Photograph from an automated digital microscope: urine filter membrane, 4× objective.
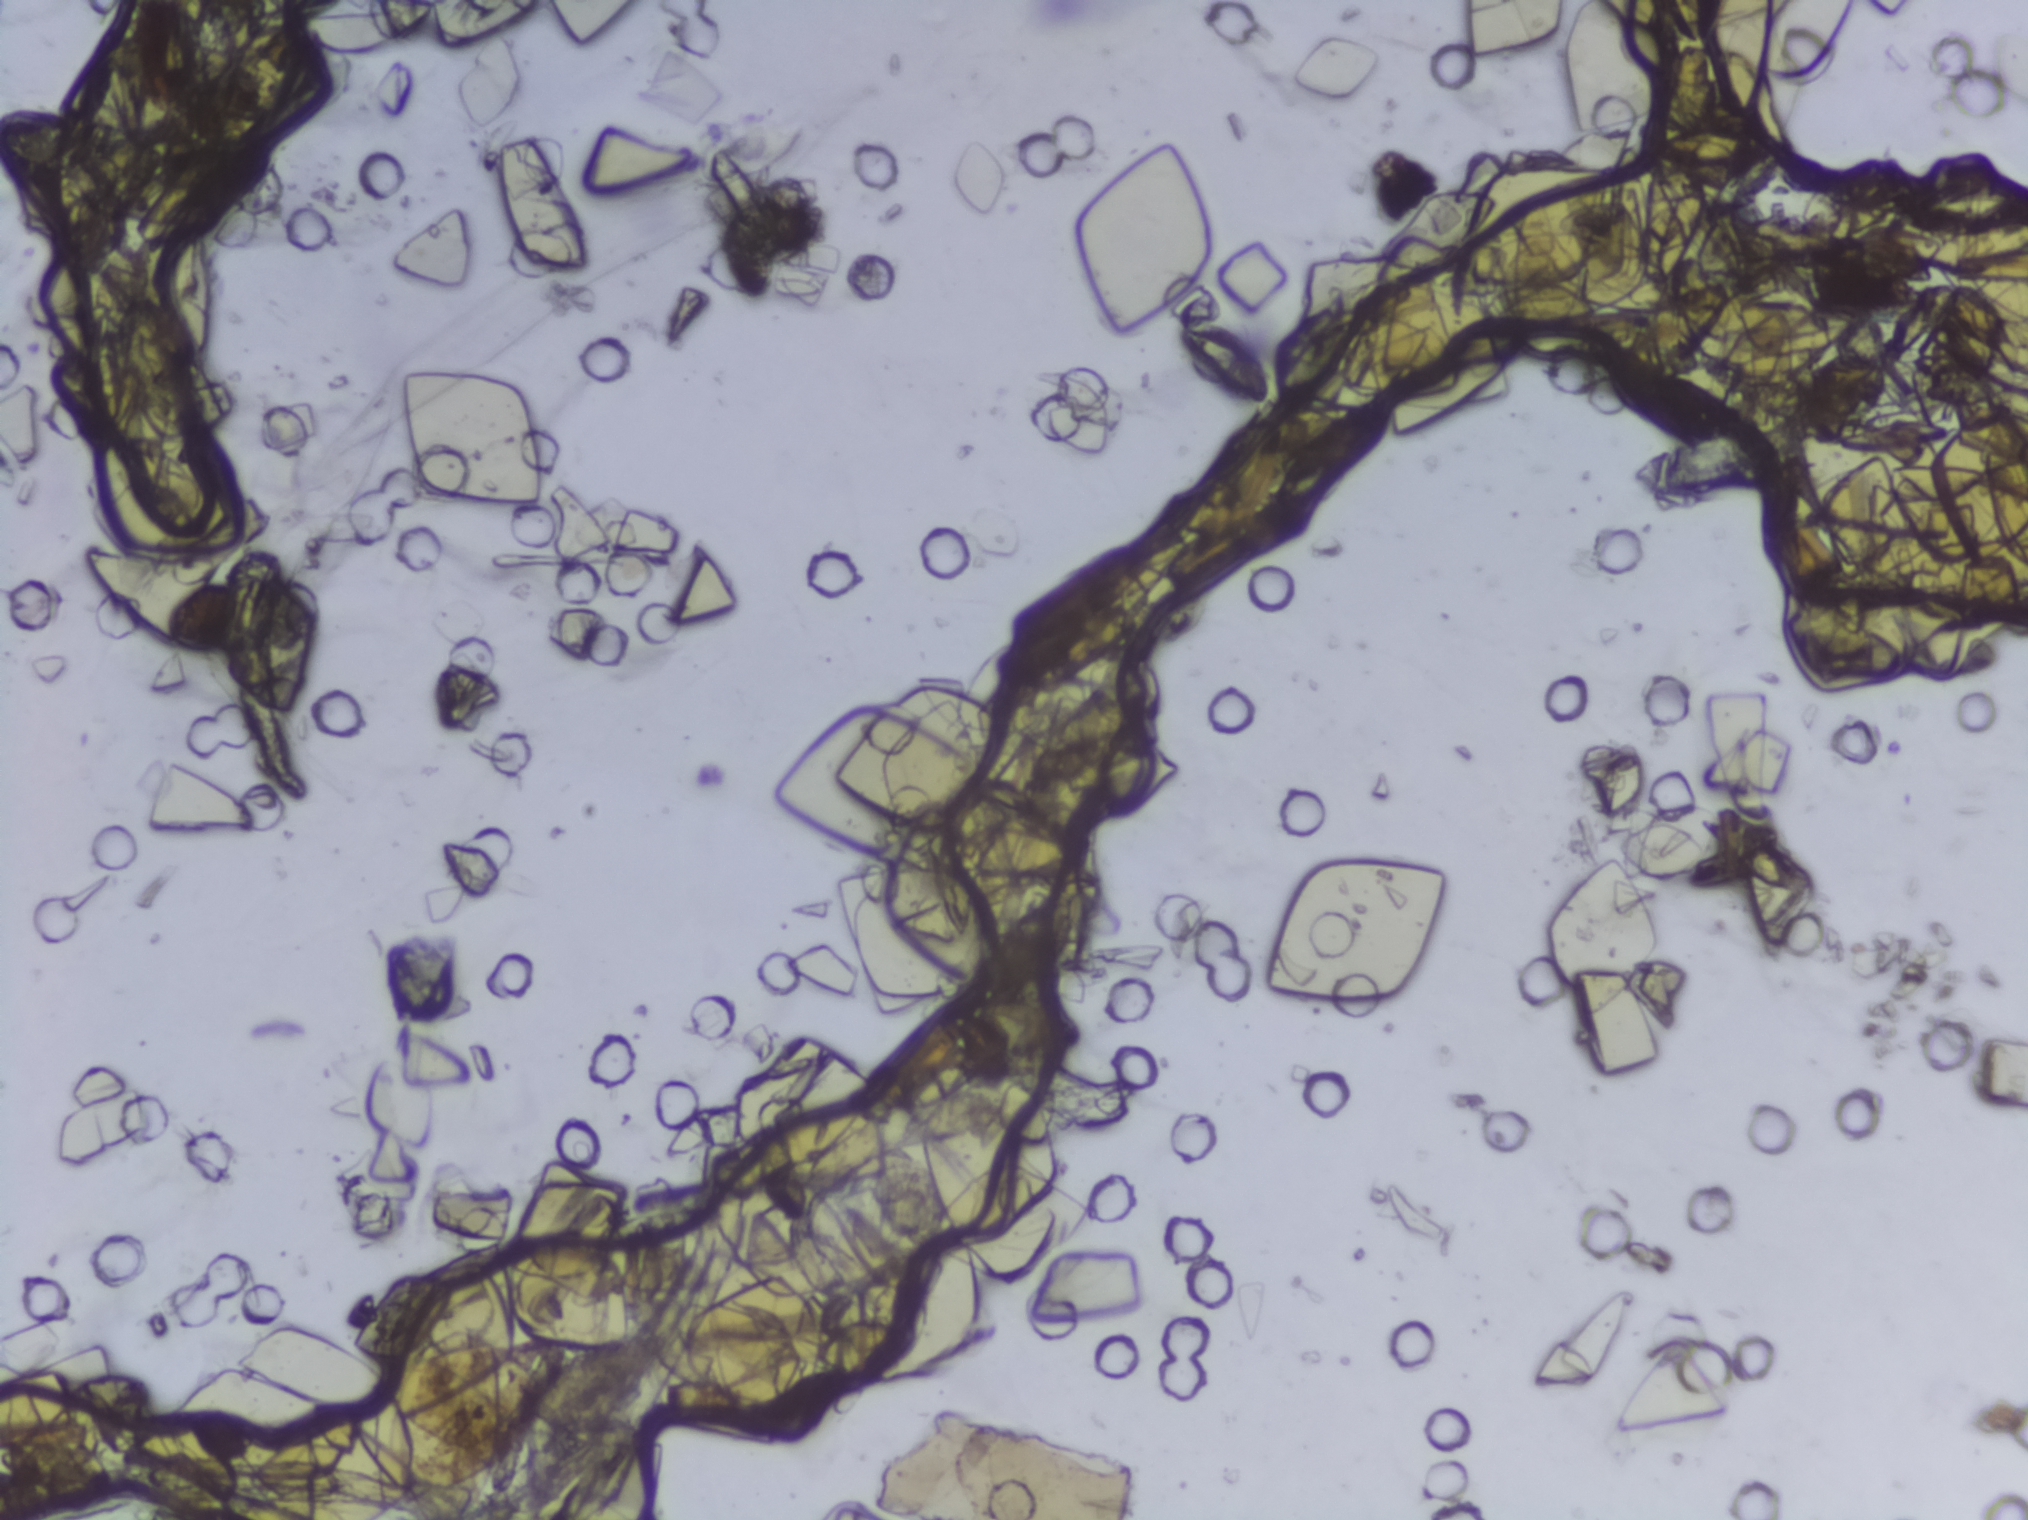
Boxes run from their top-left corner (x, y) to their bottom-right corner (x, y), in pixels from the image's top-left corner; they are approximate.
No area of this image was outlined as a Schistosoma egg.